Photomicrograph of a urine filtration membrane, 4× objective.
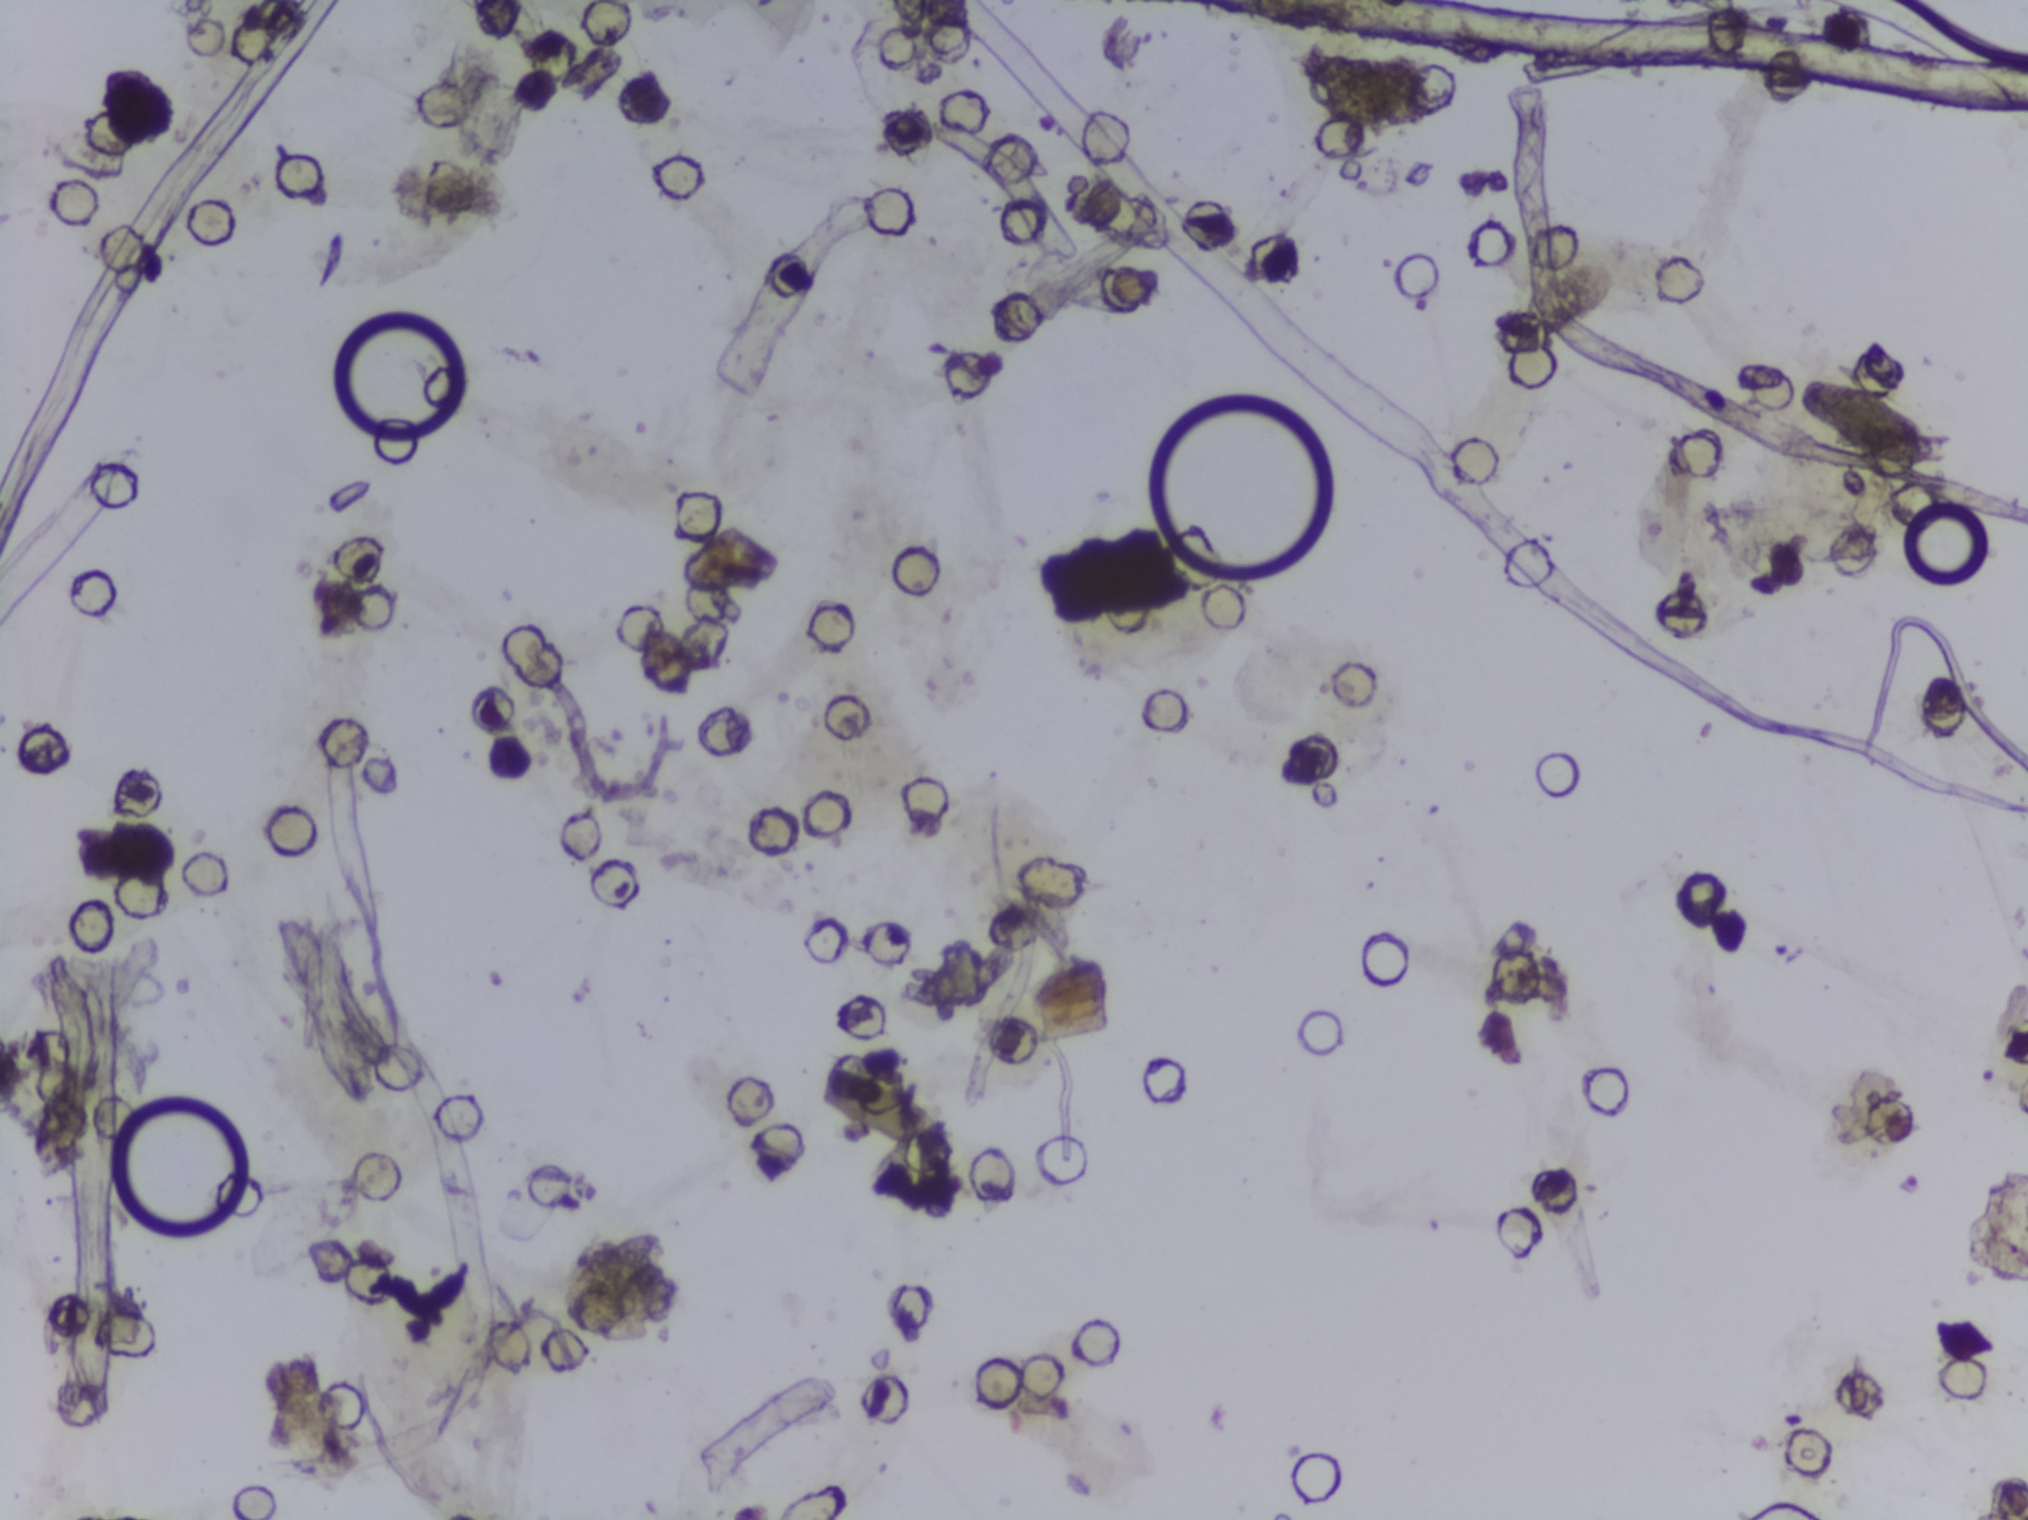
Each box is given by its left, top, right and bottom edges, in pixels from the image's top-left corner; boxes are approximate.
Findings: one area outlined as Schistosoma eggs. Location: (left=1795, top=378, right=1939, bottom=469). An outlined area can hold more than one egg.